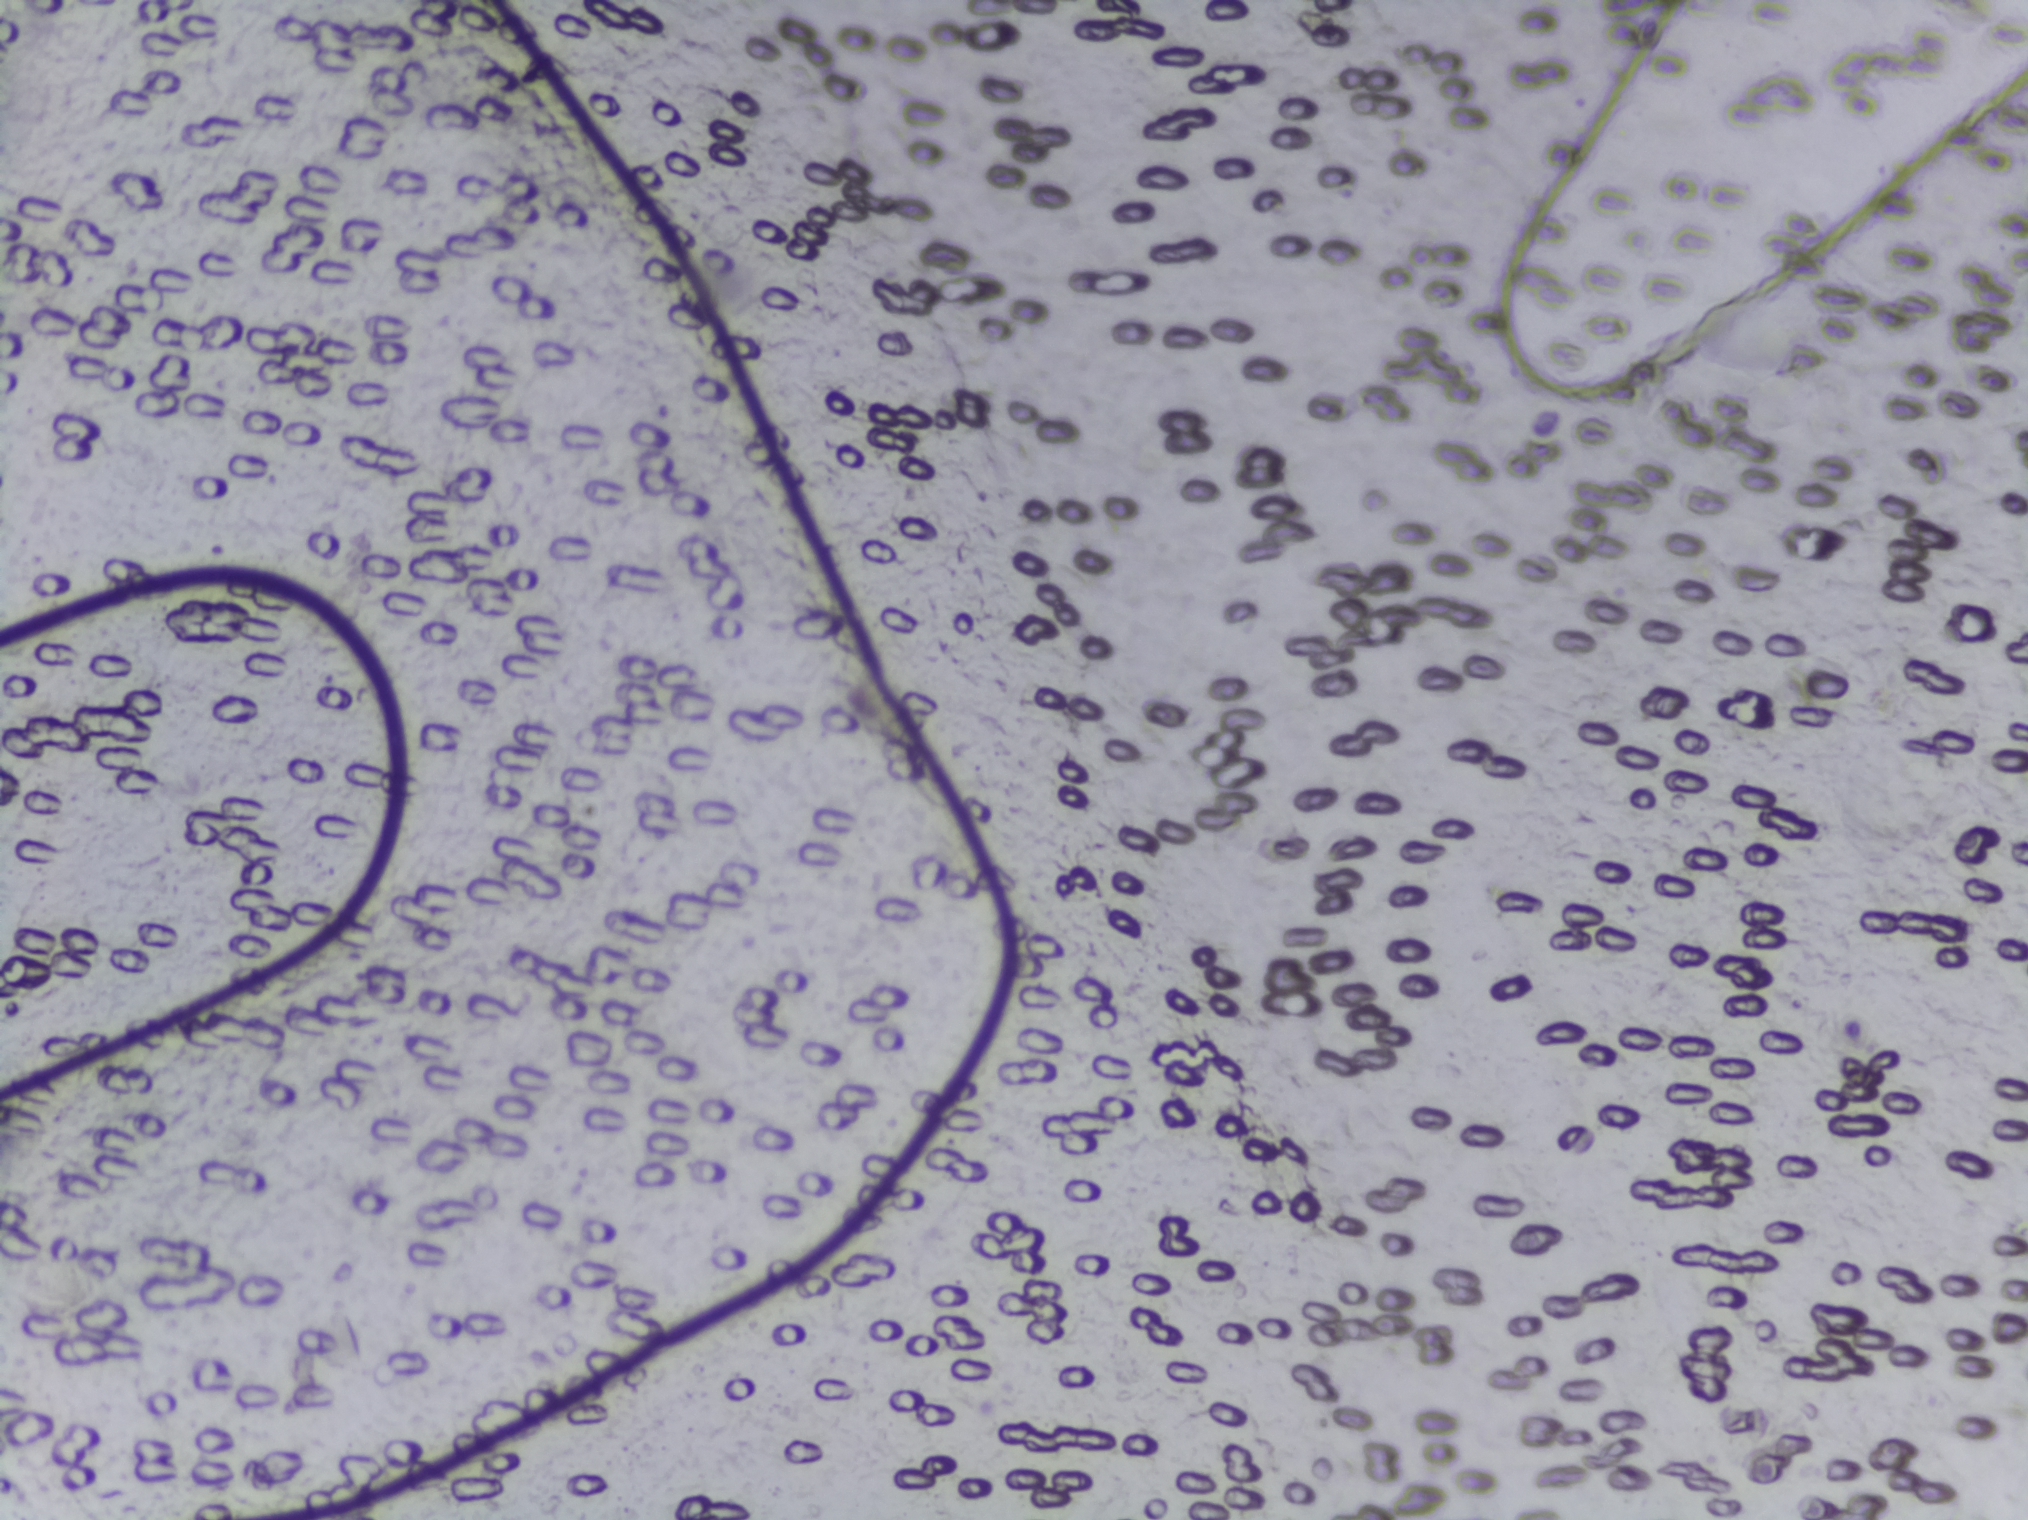
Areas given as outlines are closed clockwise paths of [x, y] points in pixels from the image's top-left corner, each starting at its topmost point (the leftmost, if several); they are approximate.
No area of this image was outlined as a Schistosoma egg.
Microscope photograph (4× objective) of a membrane that a urine sample was filtered through.